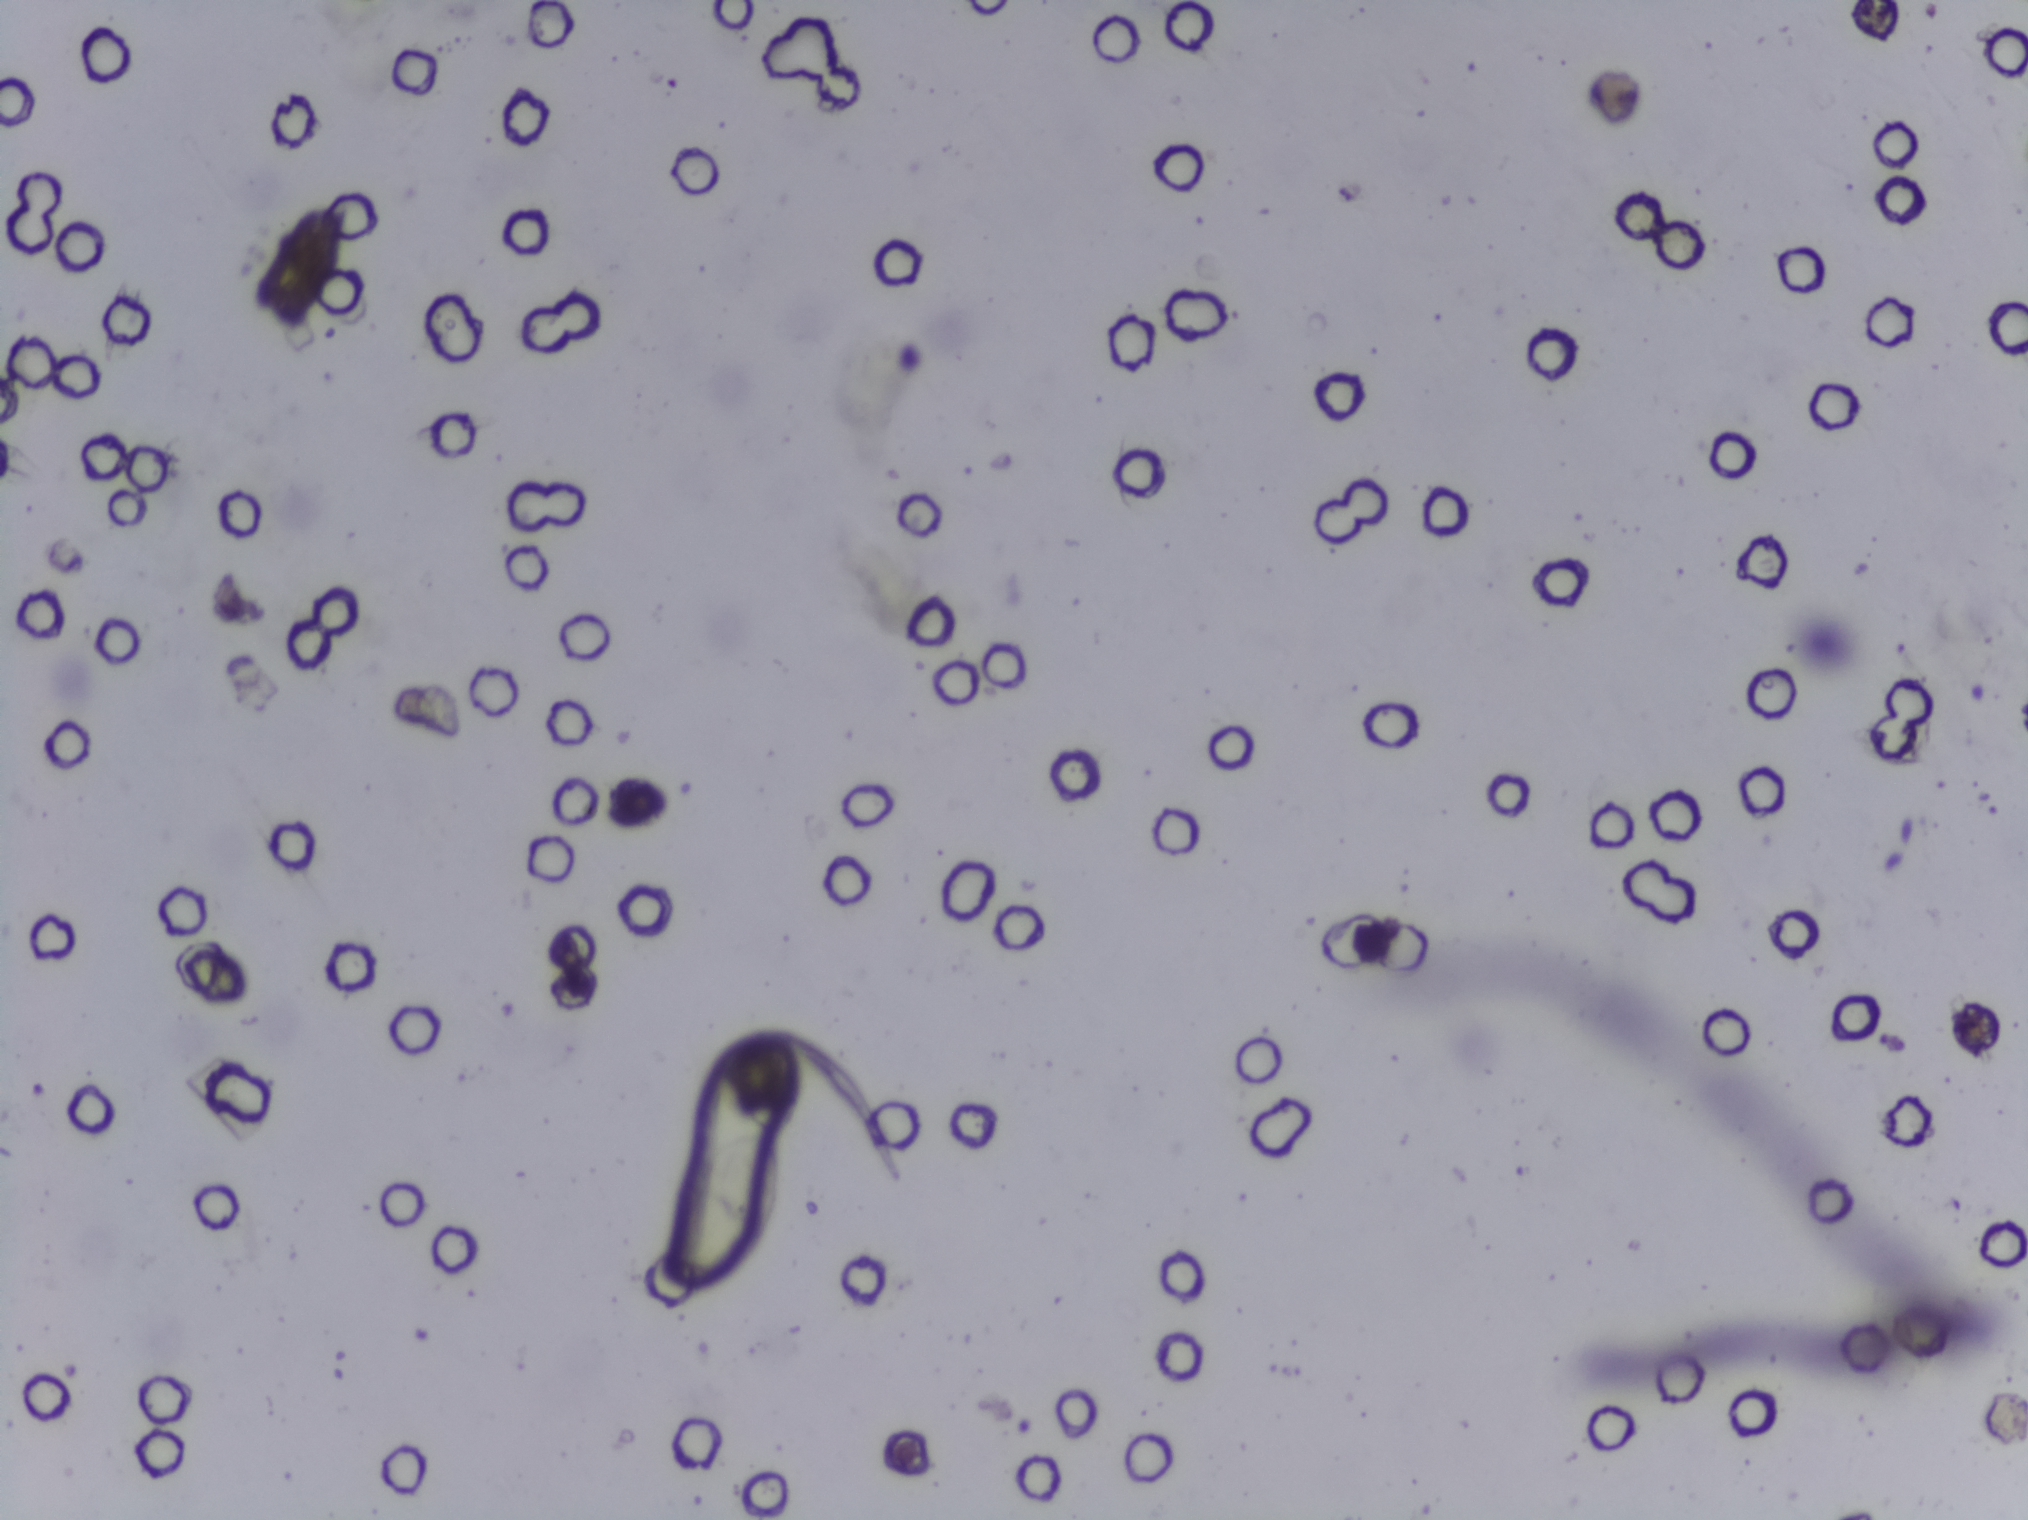
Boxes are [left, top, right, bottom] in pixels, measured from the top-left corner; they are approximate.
Areas outlined as Schistosoma eggs: [658, 1125, 787, 1292]. Eggs that touch can end up inside the same outlined area.
Microscope photograph (4× objective) of a membrane that a urine sample was filtered through. The image covers about 1.5 × 1.1 mm of the membrane.